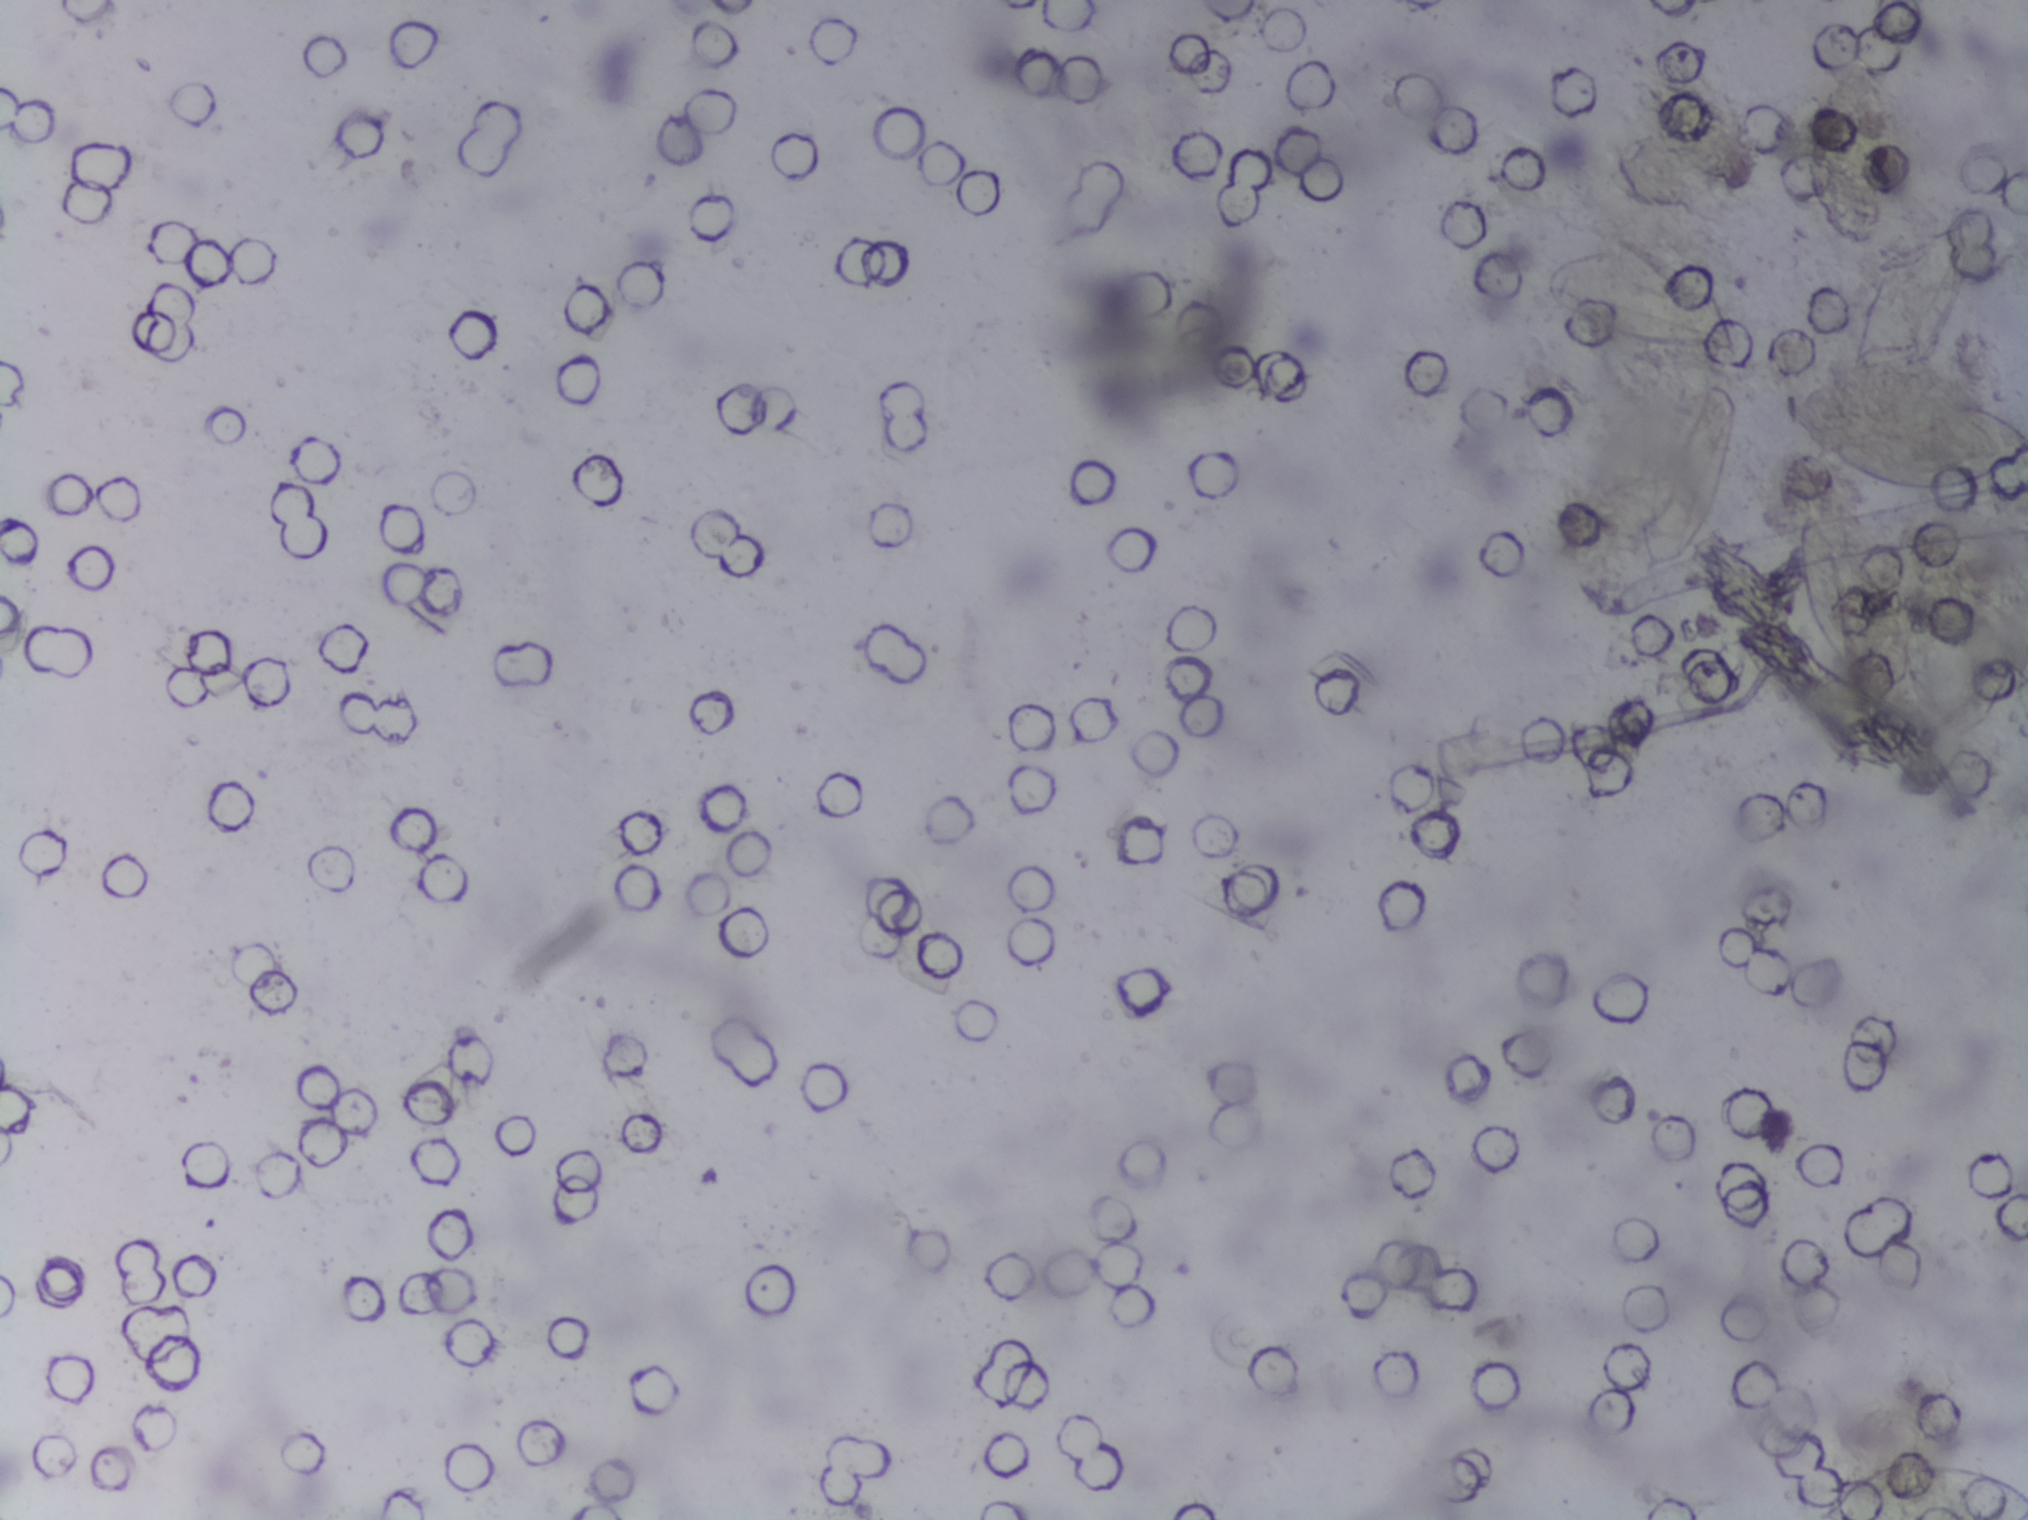
Photograph from an automated digital microscope: urine filter membrane, 4× objective.
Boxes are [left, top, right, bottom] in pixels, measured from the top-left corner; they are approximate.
Findings: four areas outlined as Schistosoma eggs. Locations: [1541, 243, 1743, 357]; [1781, 363, 2027, 497] (reaching the right edge of the frame); [1801, 55, 1904, 251]; [1811, 1460, 2027, 1519] (reaching the right and bottom edges of the frame). A single outlined area may contain several eggs. A marked egg may occasionally be S. mansoni rather than S. haematobium.